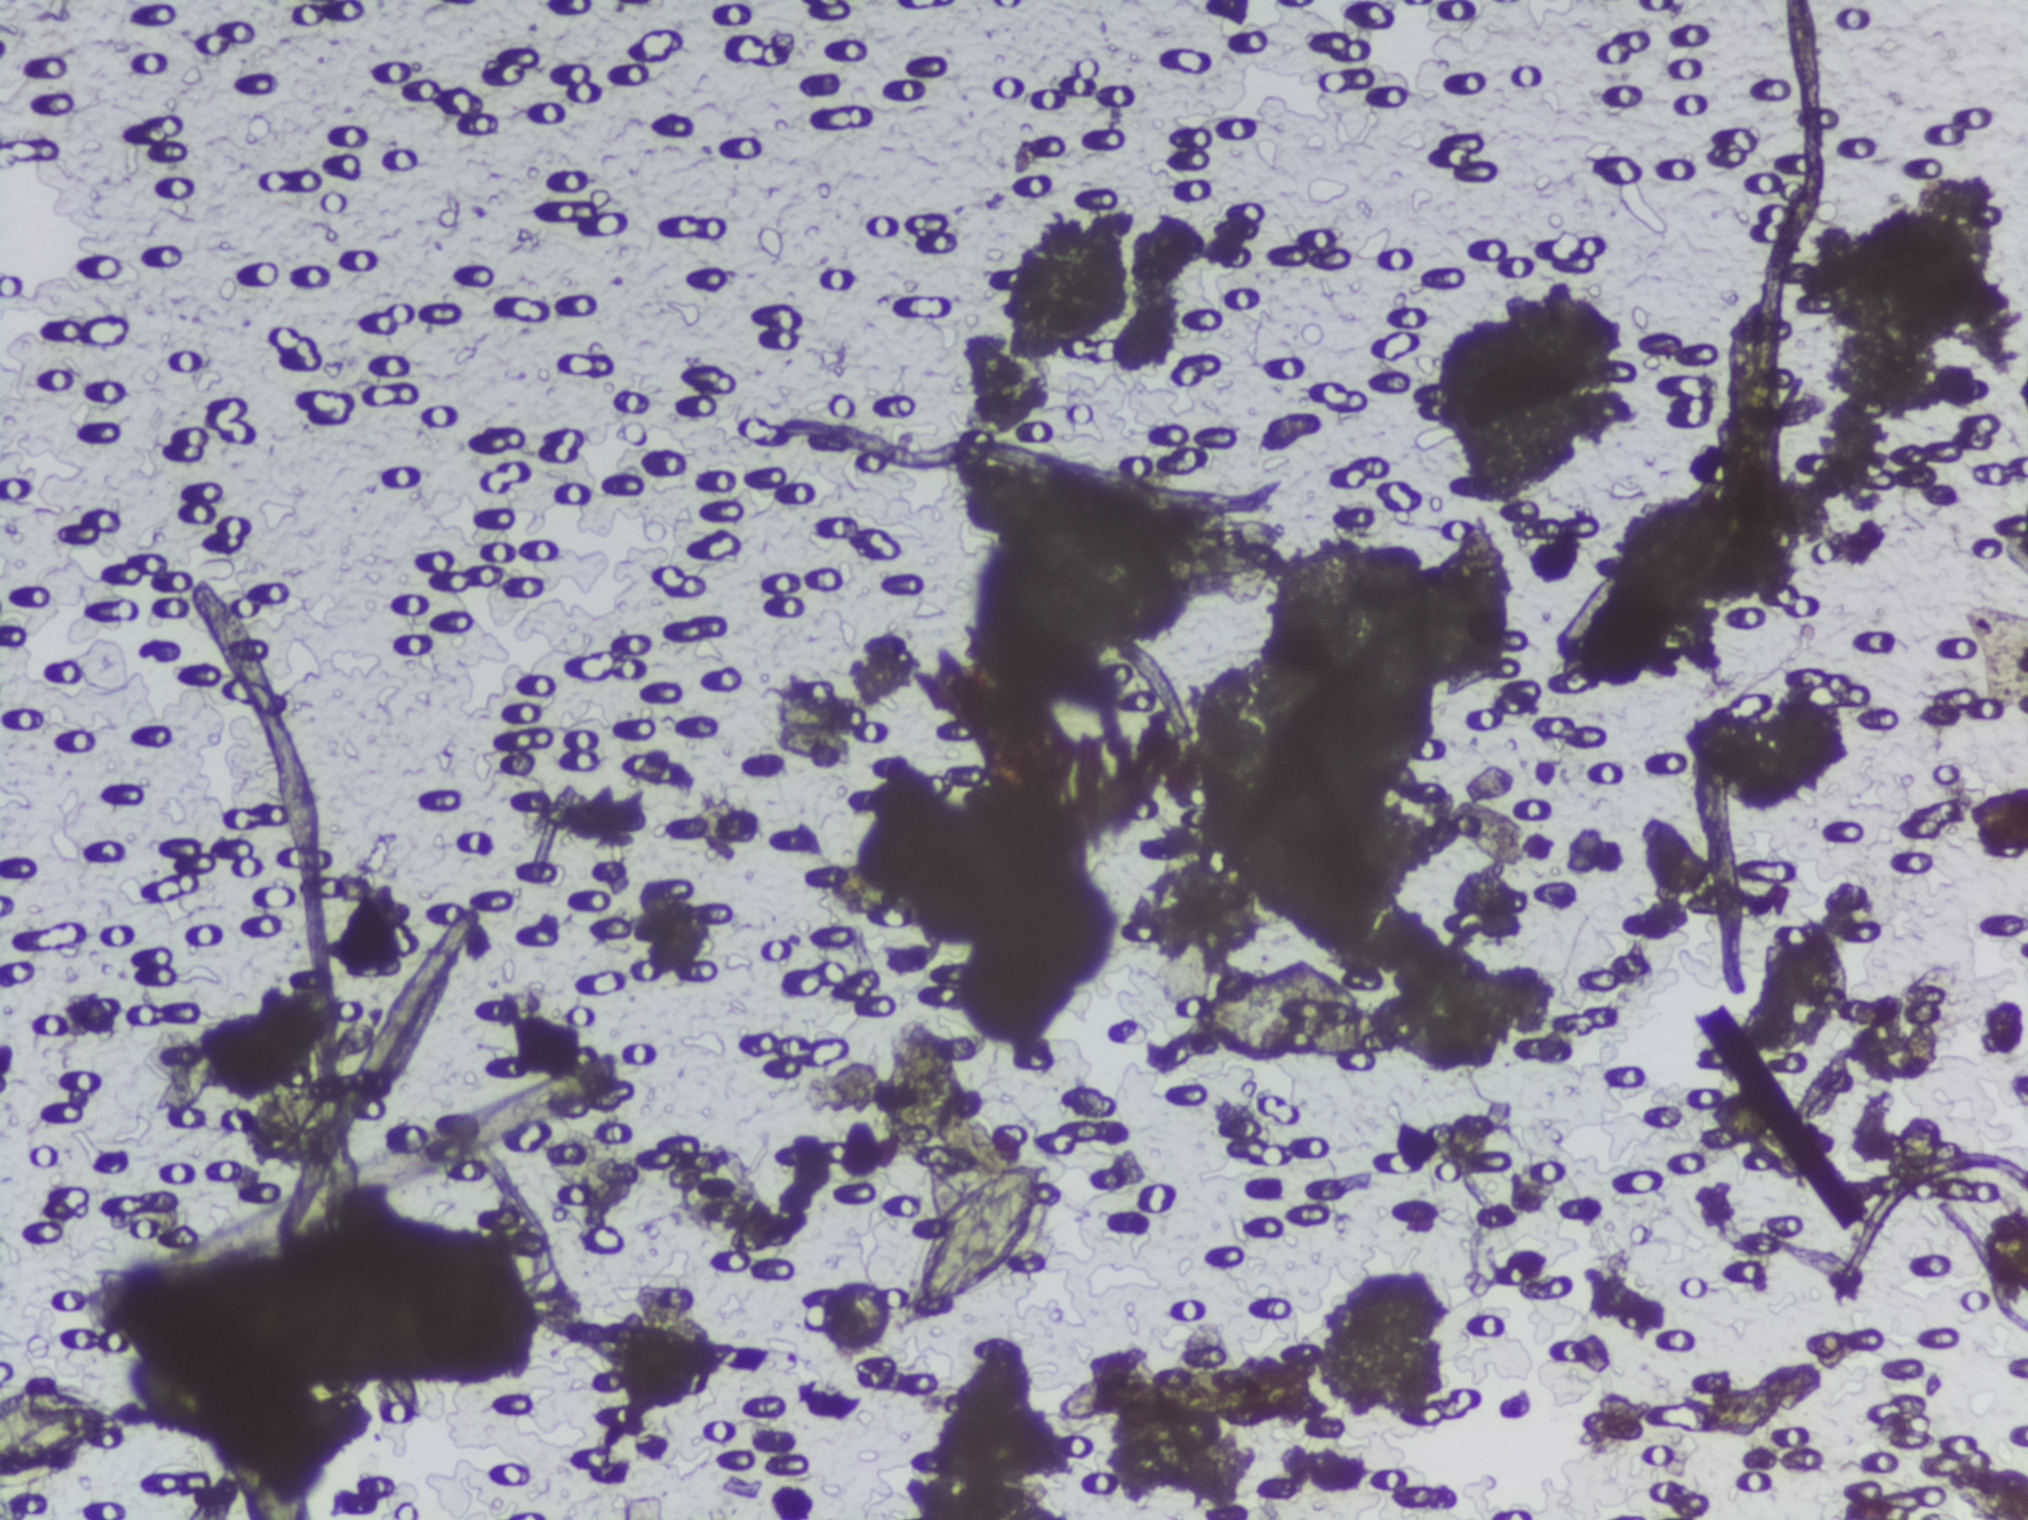
Microscope photograph (4× objective) of a membrane that a urine sample was filtered through.
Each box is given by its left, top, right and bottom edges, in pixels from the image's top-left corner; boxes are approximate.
Schistosoma egg areas, outlined: (left=906, top=1160, right=1056, bottom=1311). A single outlined area may contain several eggs. Any one outlined egg may, rarely, be S. mansoni rather than S. haematobium.